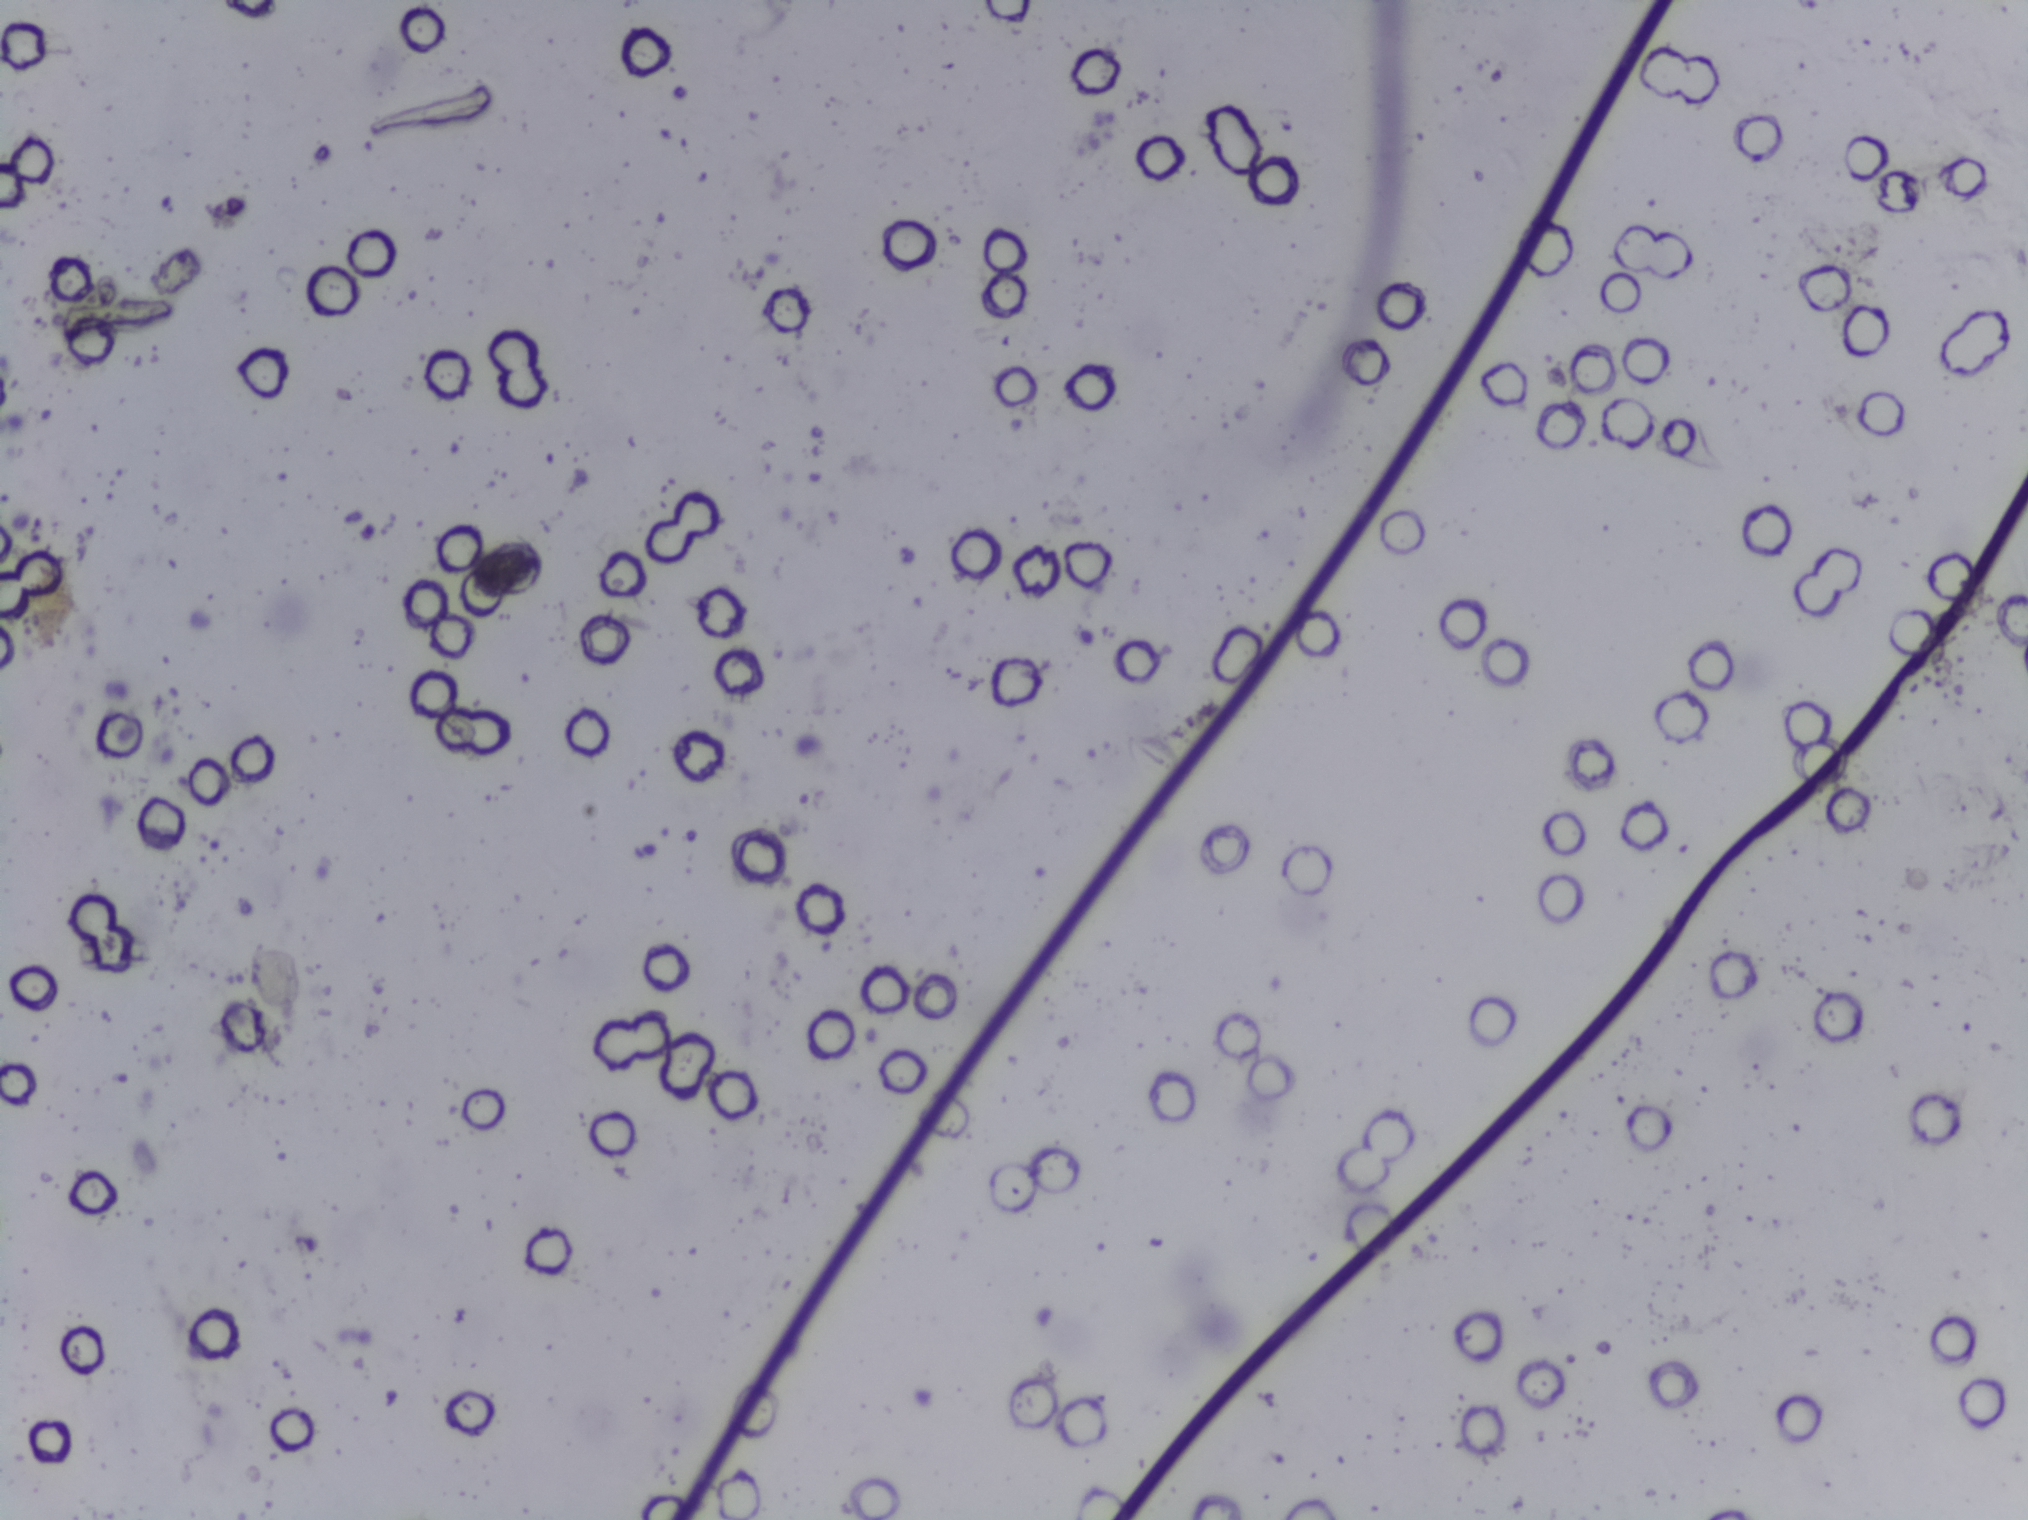
Urine filter membrane photographed through a 4× microscope objective. Field of view: about 1.5 mm wide and 1.1 mm high.
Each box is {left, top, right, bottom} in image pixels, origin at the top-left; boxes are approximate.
No Schistosoma egg is outlined in this image's expert annotation.